Urine filtration membrane under a 4× objective, photographed by an automated digital microscope.
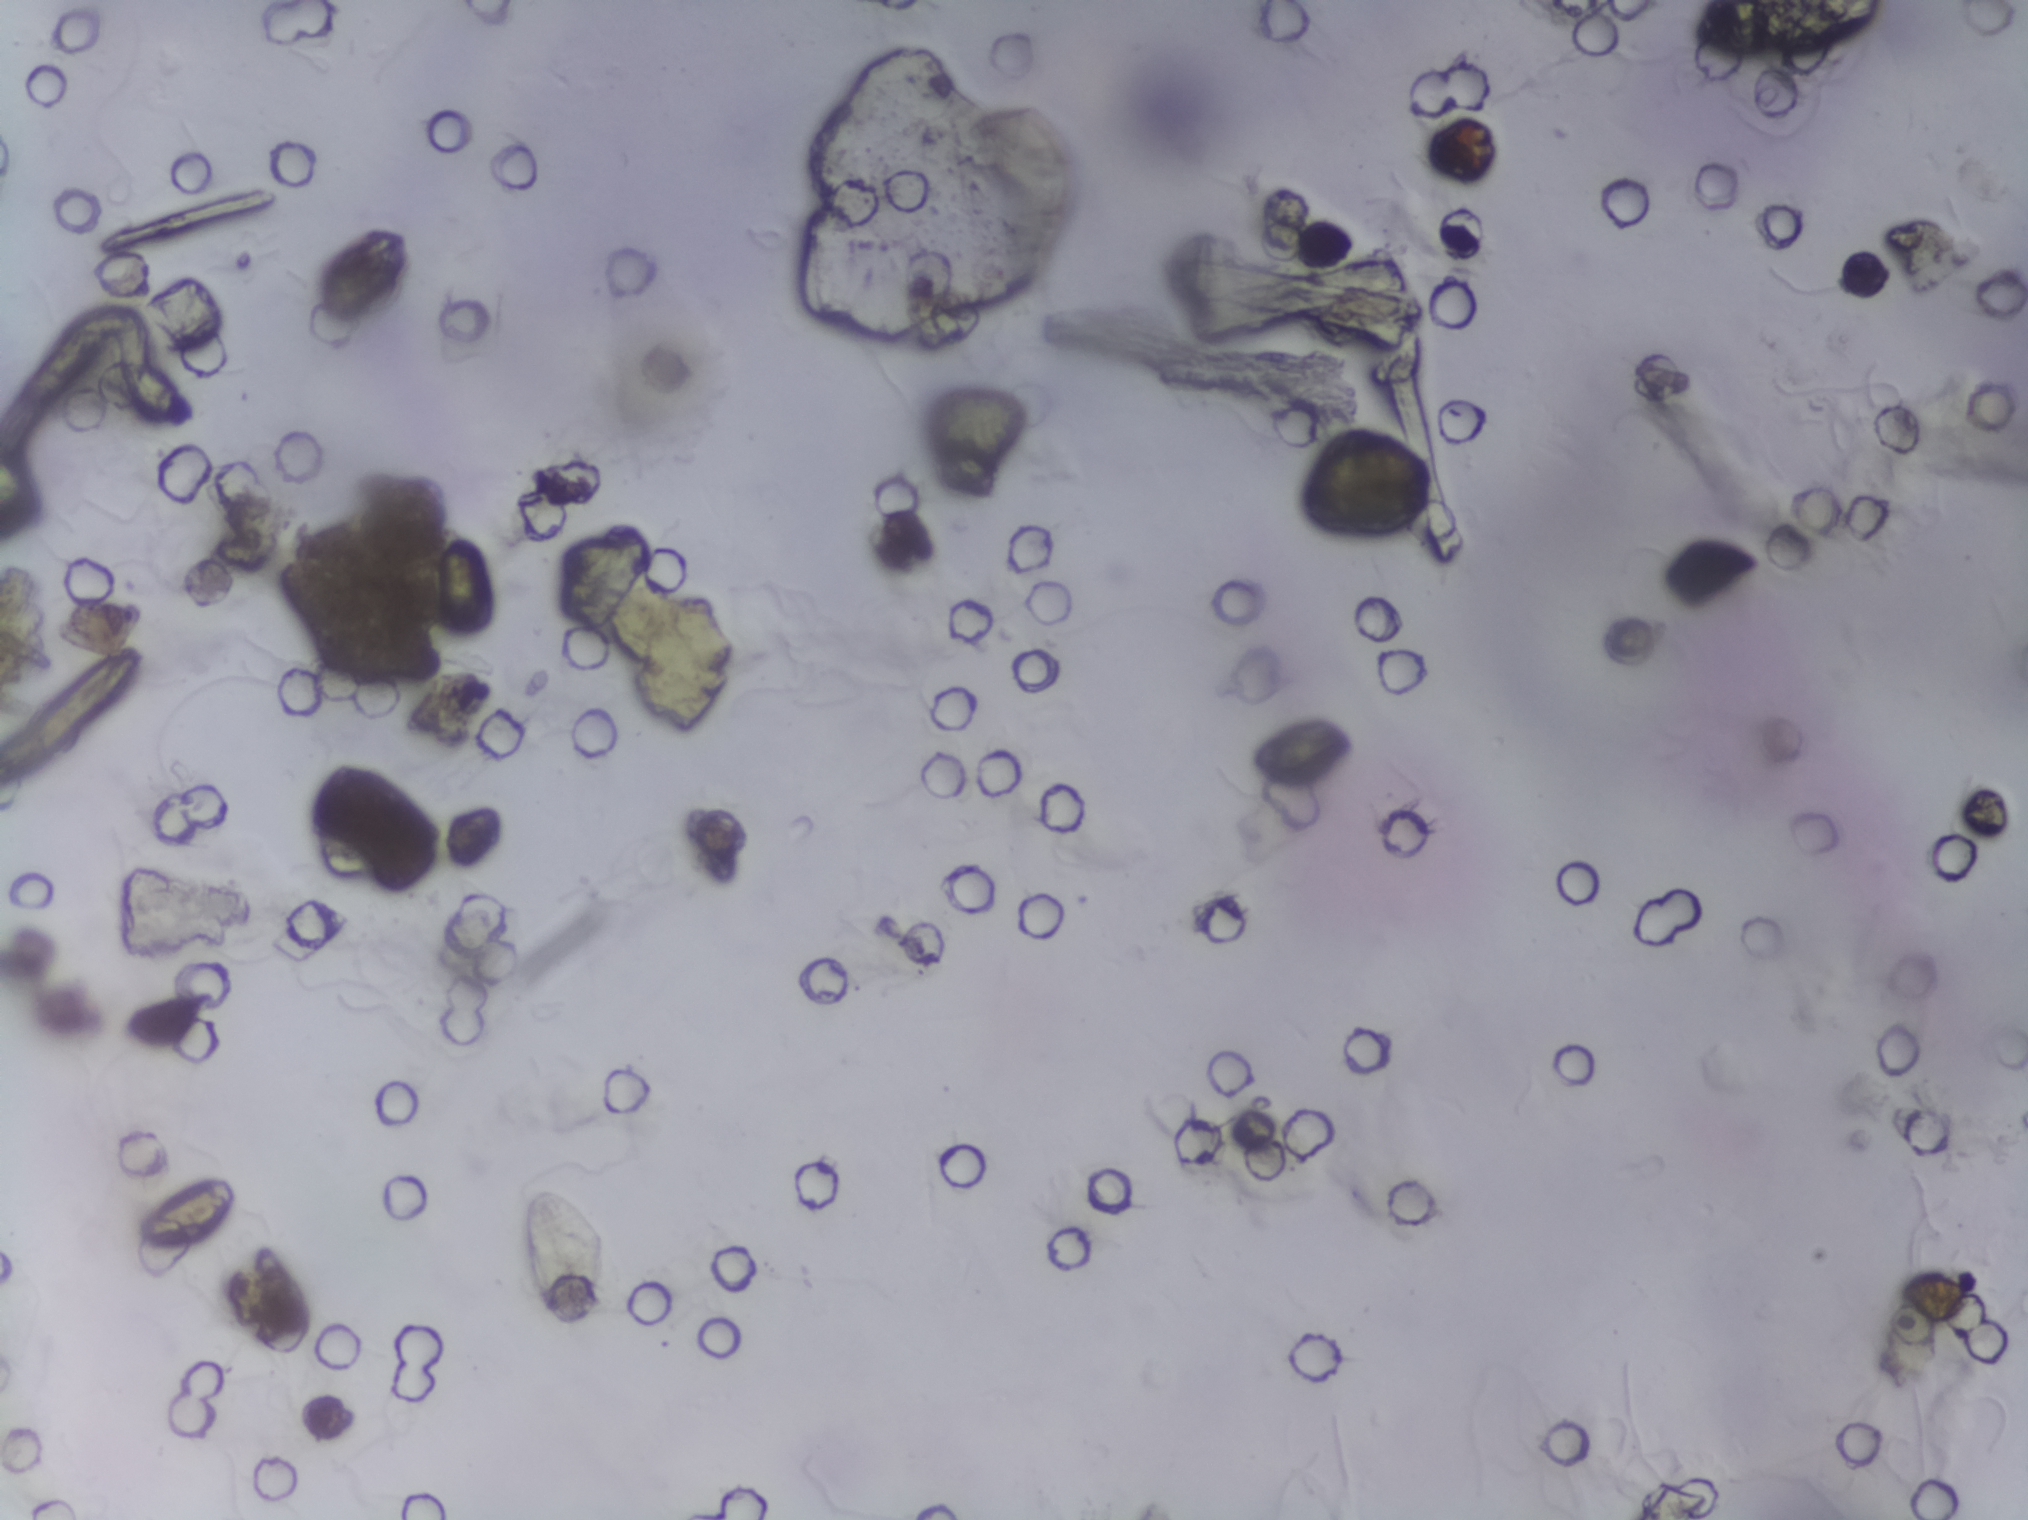
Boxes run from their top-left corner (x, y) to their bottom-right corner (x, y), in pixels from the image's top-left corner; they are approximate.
Schistosoma eggs are outlined in the expert annotation at (137, 1177) to (239, 1249); (314, 228) to (411, 325); (435, 532) to (494, 639); (521, 1187) to (609, 1331); (1683, 0) to (1883, 63) (reaching the top edge of the frame). About 1.2% of the image's pixels are marked (the marked pixels themselves, not the boxes around them). An outlined area can hold more than one egg.